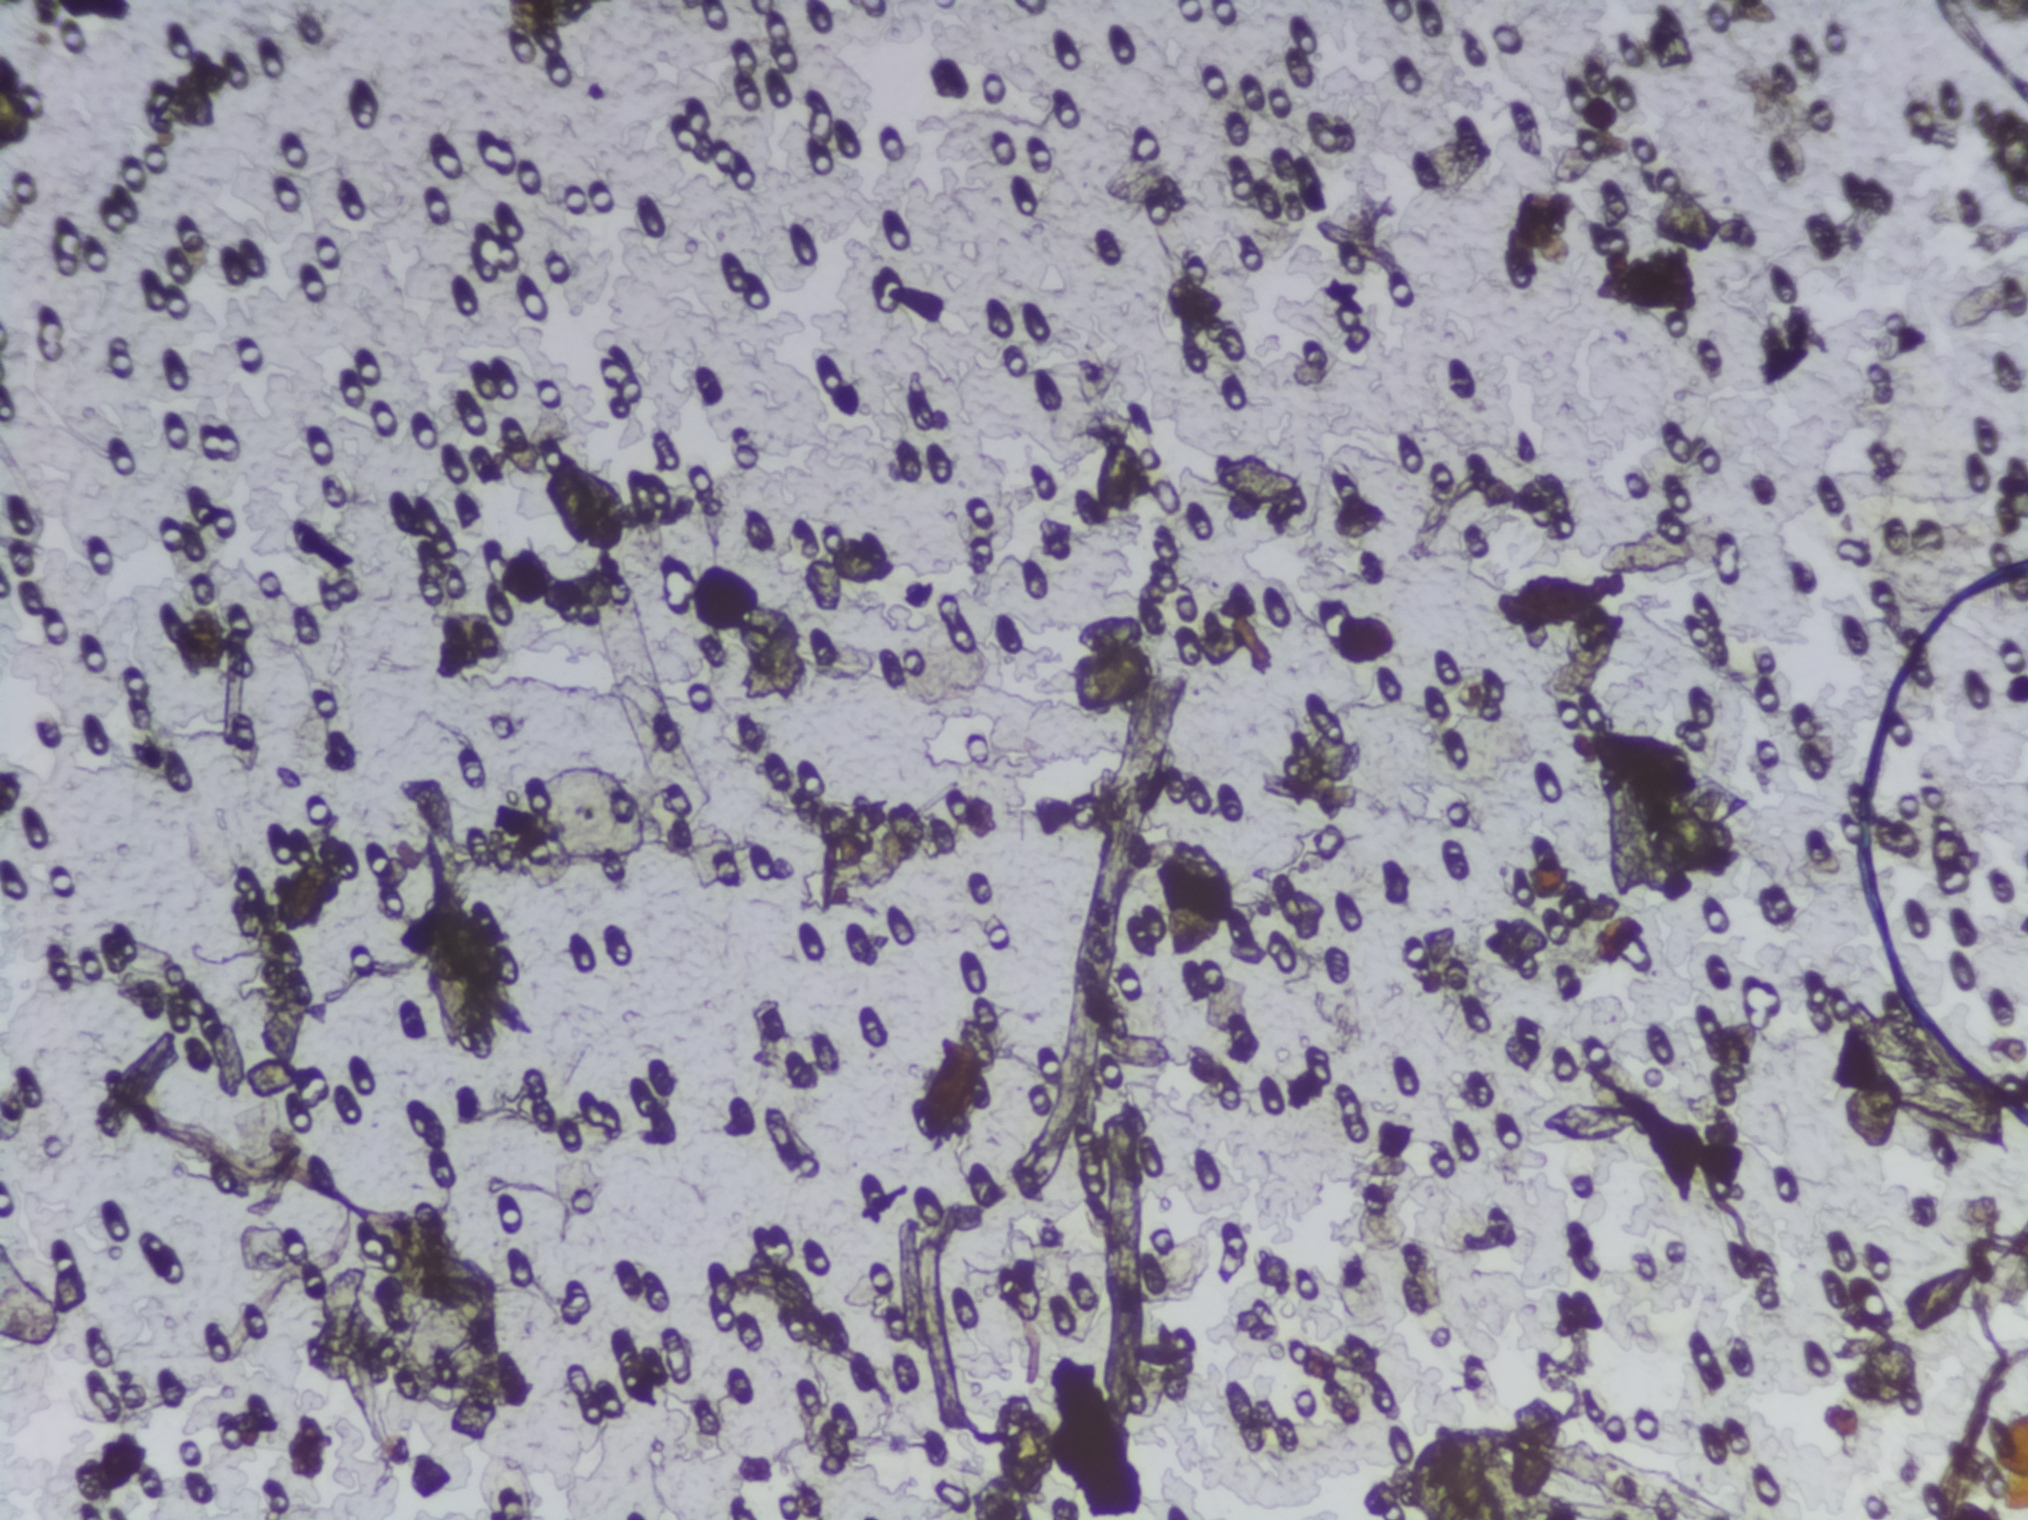
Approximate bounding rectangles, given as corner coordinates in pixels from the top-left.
Schistosoma eggs are outlined in one area of this image: (x1=1817, y1=976, x2=2022, y2=1161). A single outlined area may contain several eggs. Any one outlined egg may, rarely, be S. mansoni rather than S. haematobium.
One field of view of a urine filter membrane, 4× objective, 2028 × 1520 pixels.